Microscope photograph (4× objective) of a membrane that a urine sample was filtered through.
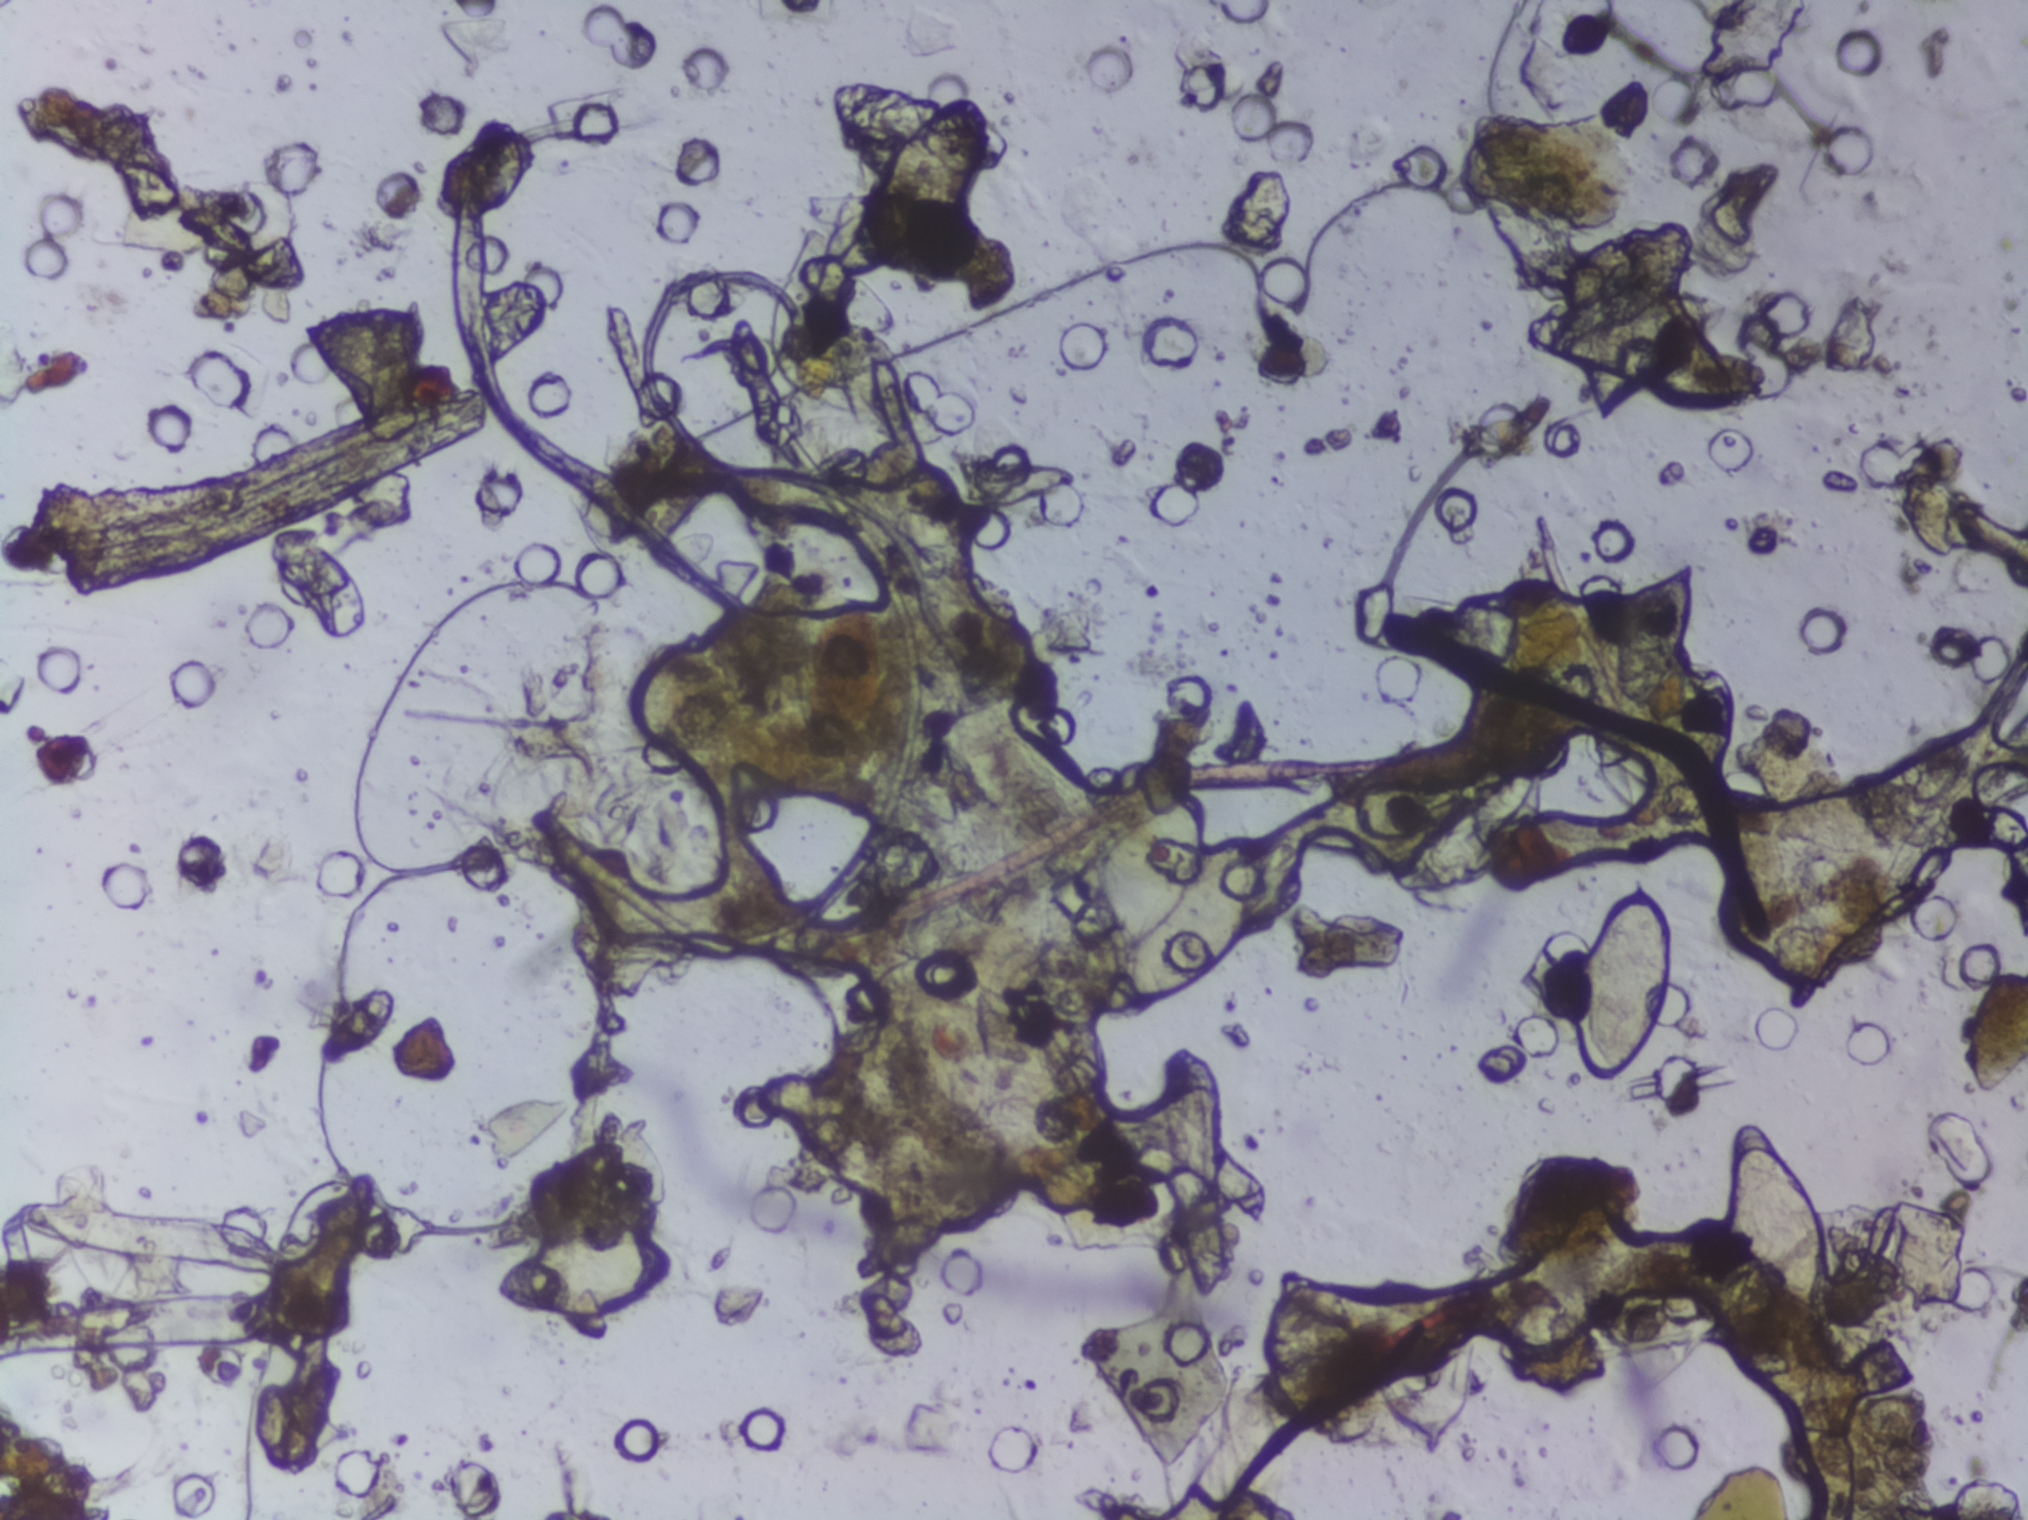
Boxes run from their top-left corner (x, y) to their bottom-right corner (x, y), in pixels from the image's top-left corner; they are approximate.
Areas outlined as Schistosoma eggs, left to right:
1. (492, 1218) to (679, 1320)
2. (864, 93) to (992, 268)
3. (1094, 786) to (1271, 1004)
4. (1257, 1258) to (1481, 1461)
5. (1572, 874) to (1674, 1069)
6. (1600, 554) to (1700, 709)
7. (1630, 349) to (1768, 408)
8. (1730, 1120) to (1836, 1311)
9. (1965, 959) to (2027, 1097) (reaching the right edge of the frame)
About 4.7% of the image's pixels are marked (the marked pixels themselves, not the boxes around them). A single outlined area may contain several eggs.